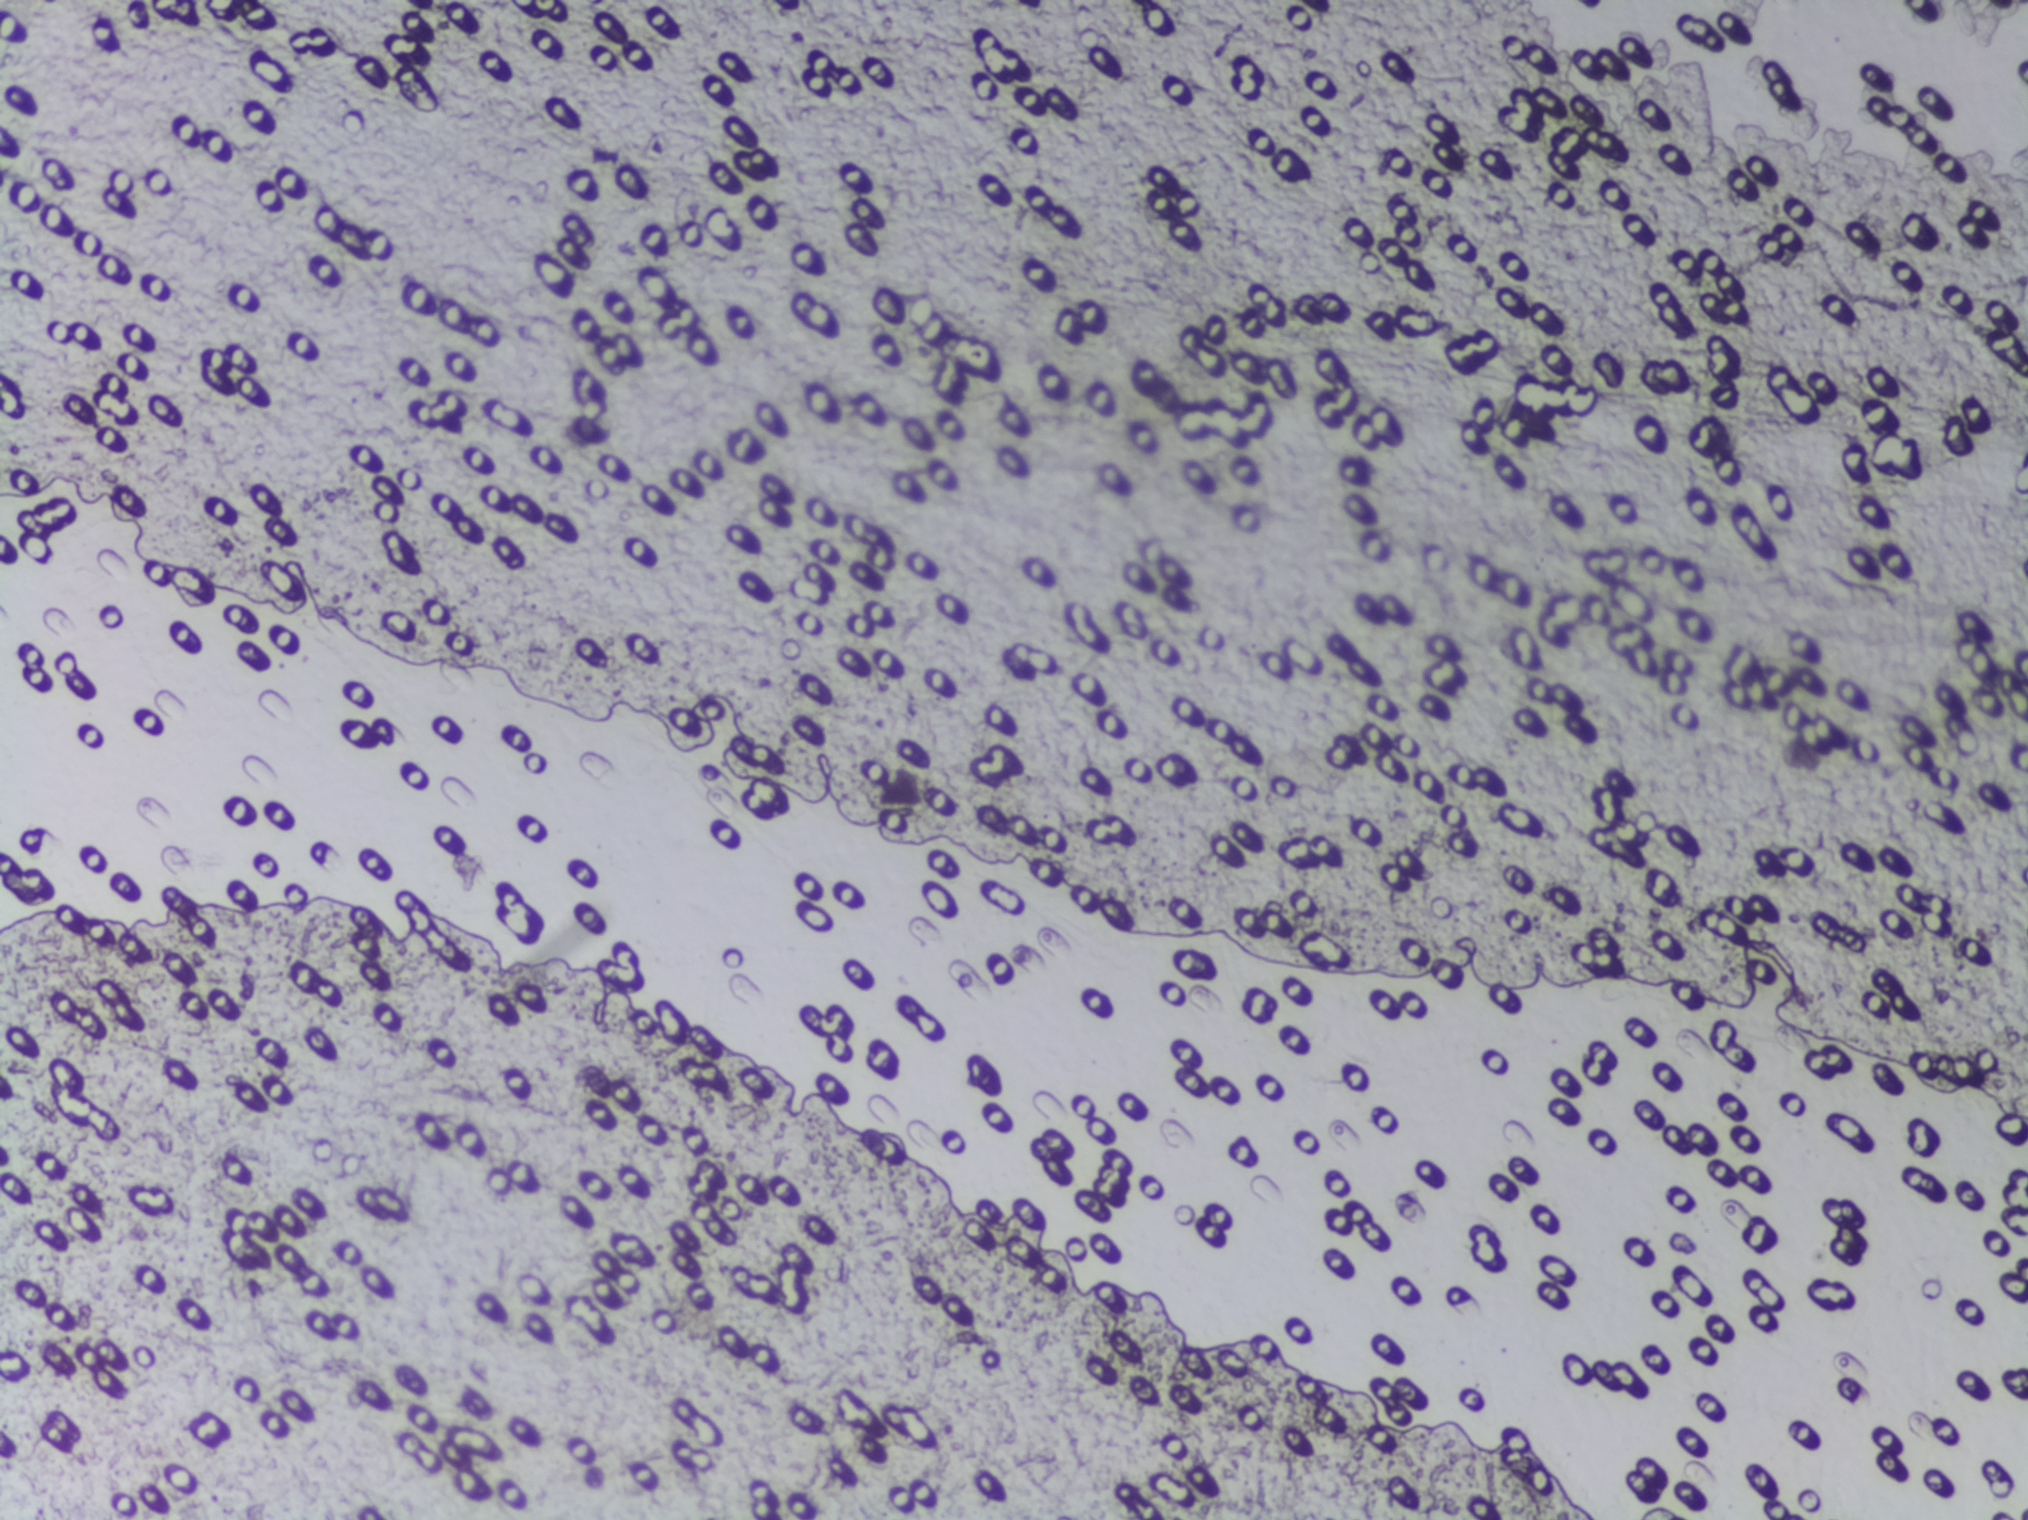
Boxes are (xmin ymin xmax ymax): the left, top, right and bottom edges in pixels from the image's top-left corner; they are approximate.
The expert annotation outlines no Schistosoma egg in this image.
One field of view of a urine filter membrane, 4× objective, 2028 × 1520 pixels. The field of view is about 1.5 mm × 1.1 mm.